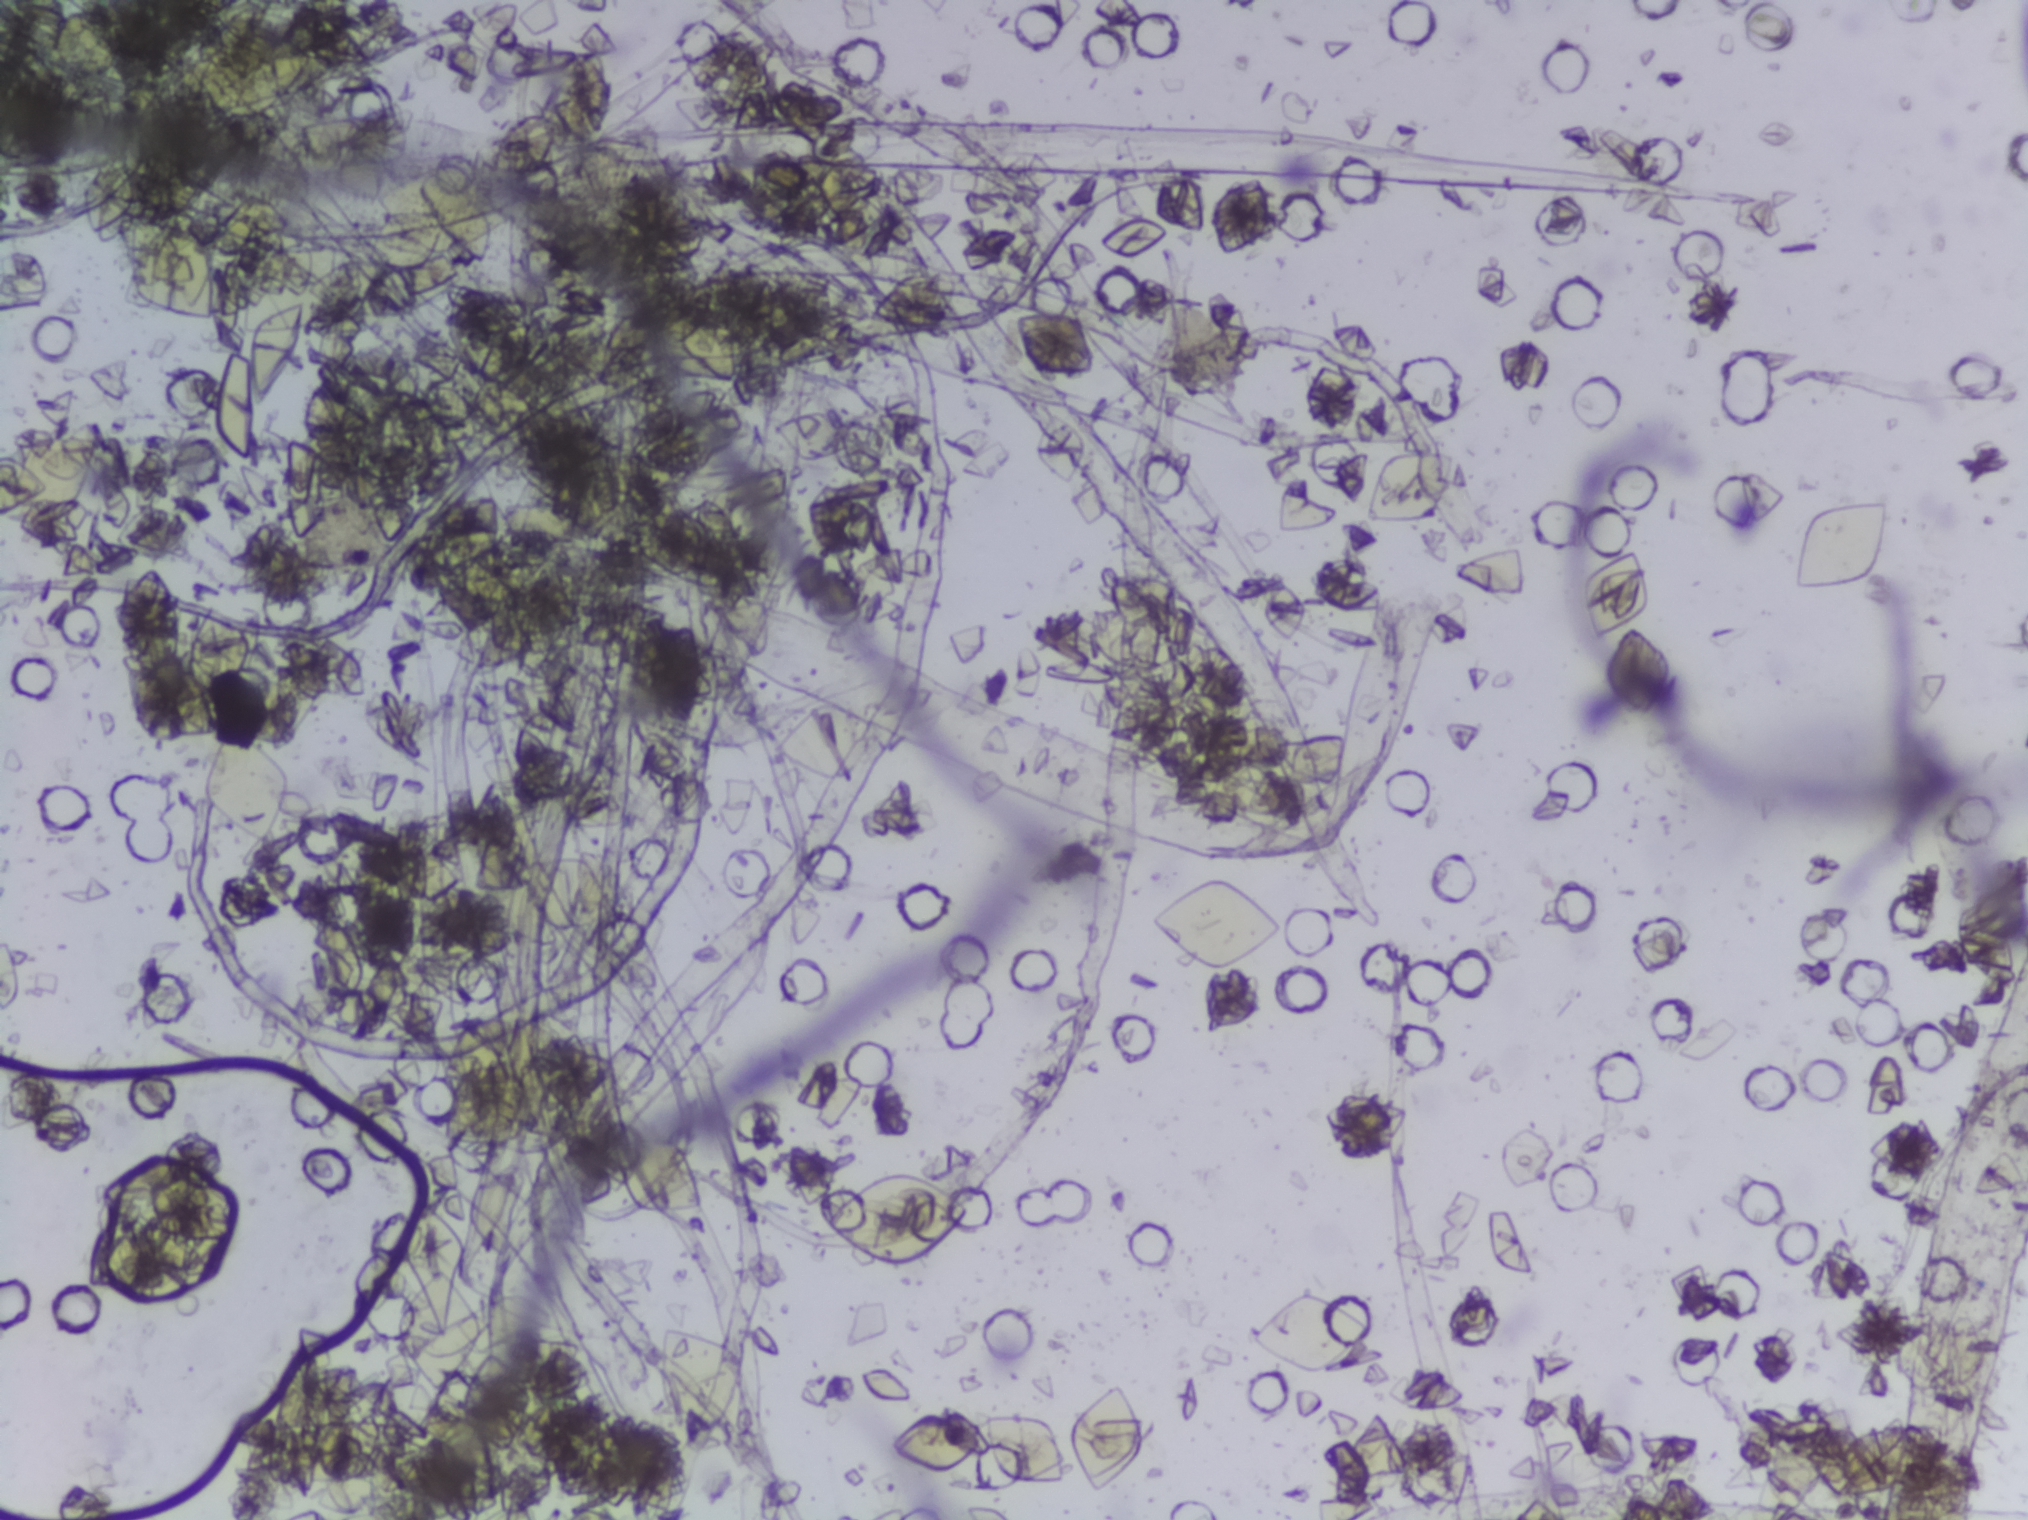
Microscope photograph (4× objective) of a membrane that a urine sample was filtered through.
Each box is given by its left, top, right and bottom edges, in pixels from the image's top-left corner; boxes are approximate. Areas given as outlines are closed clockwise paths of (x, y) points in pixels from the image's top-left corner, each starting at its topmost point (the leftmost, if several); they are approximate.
No area of this image was outlined as a Schistosoma egg.